Urine filtration membrane under a 4× objective, photographed by an automated digital microscope.
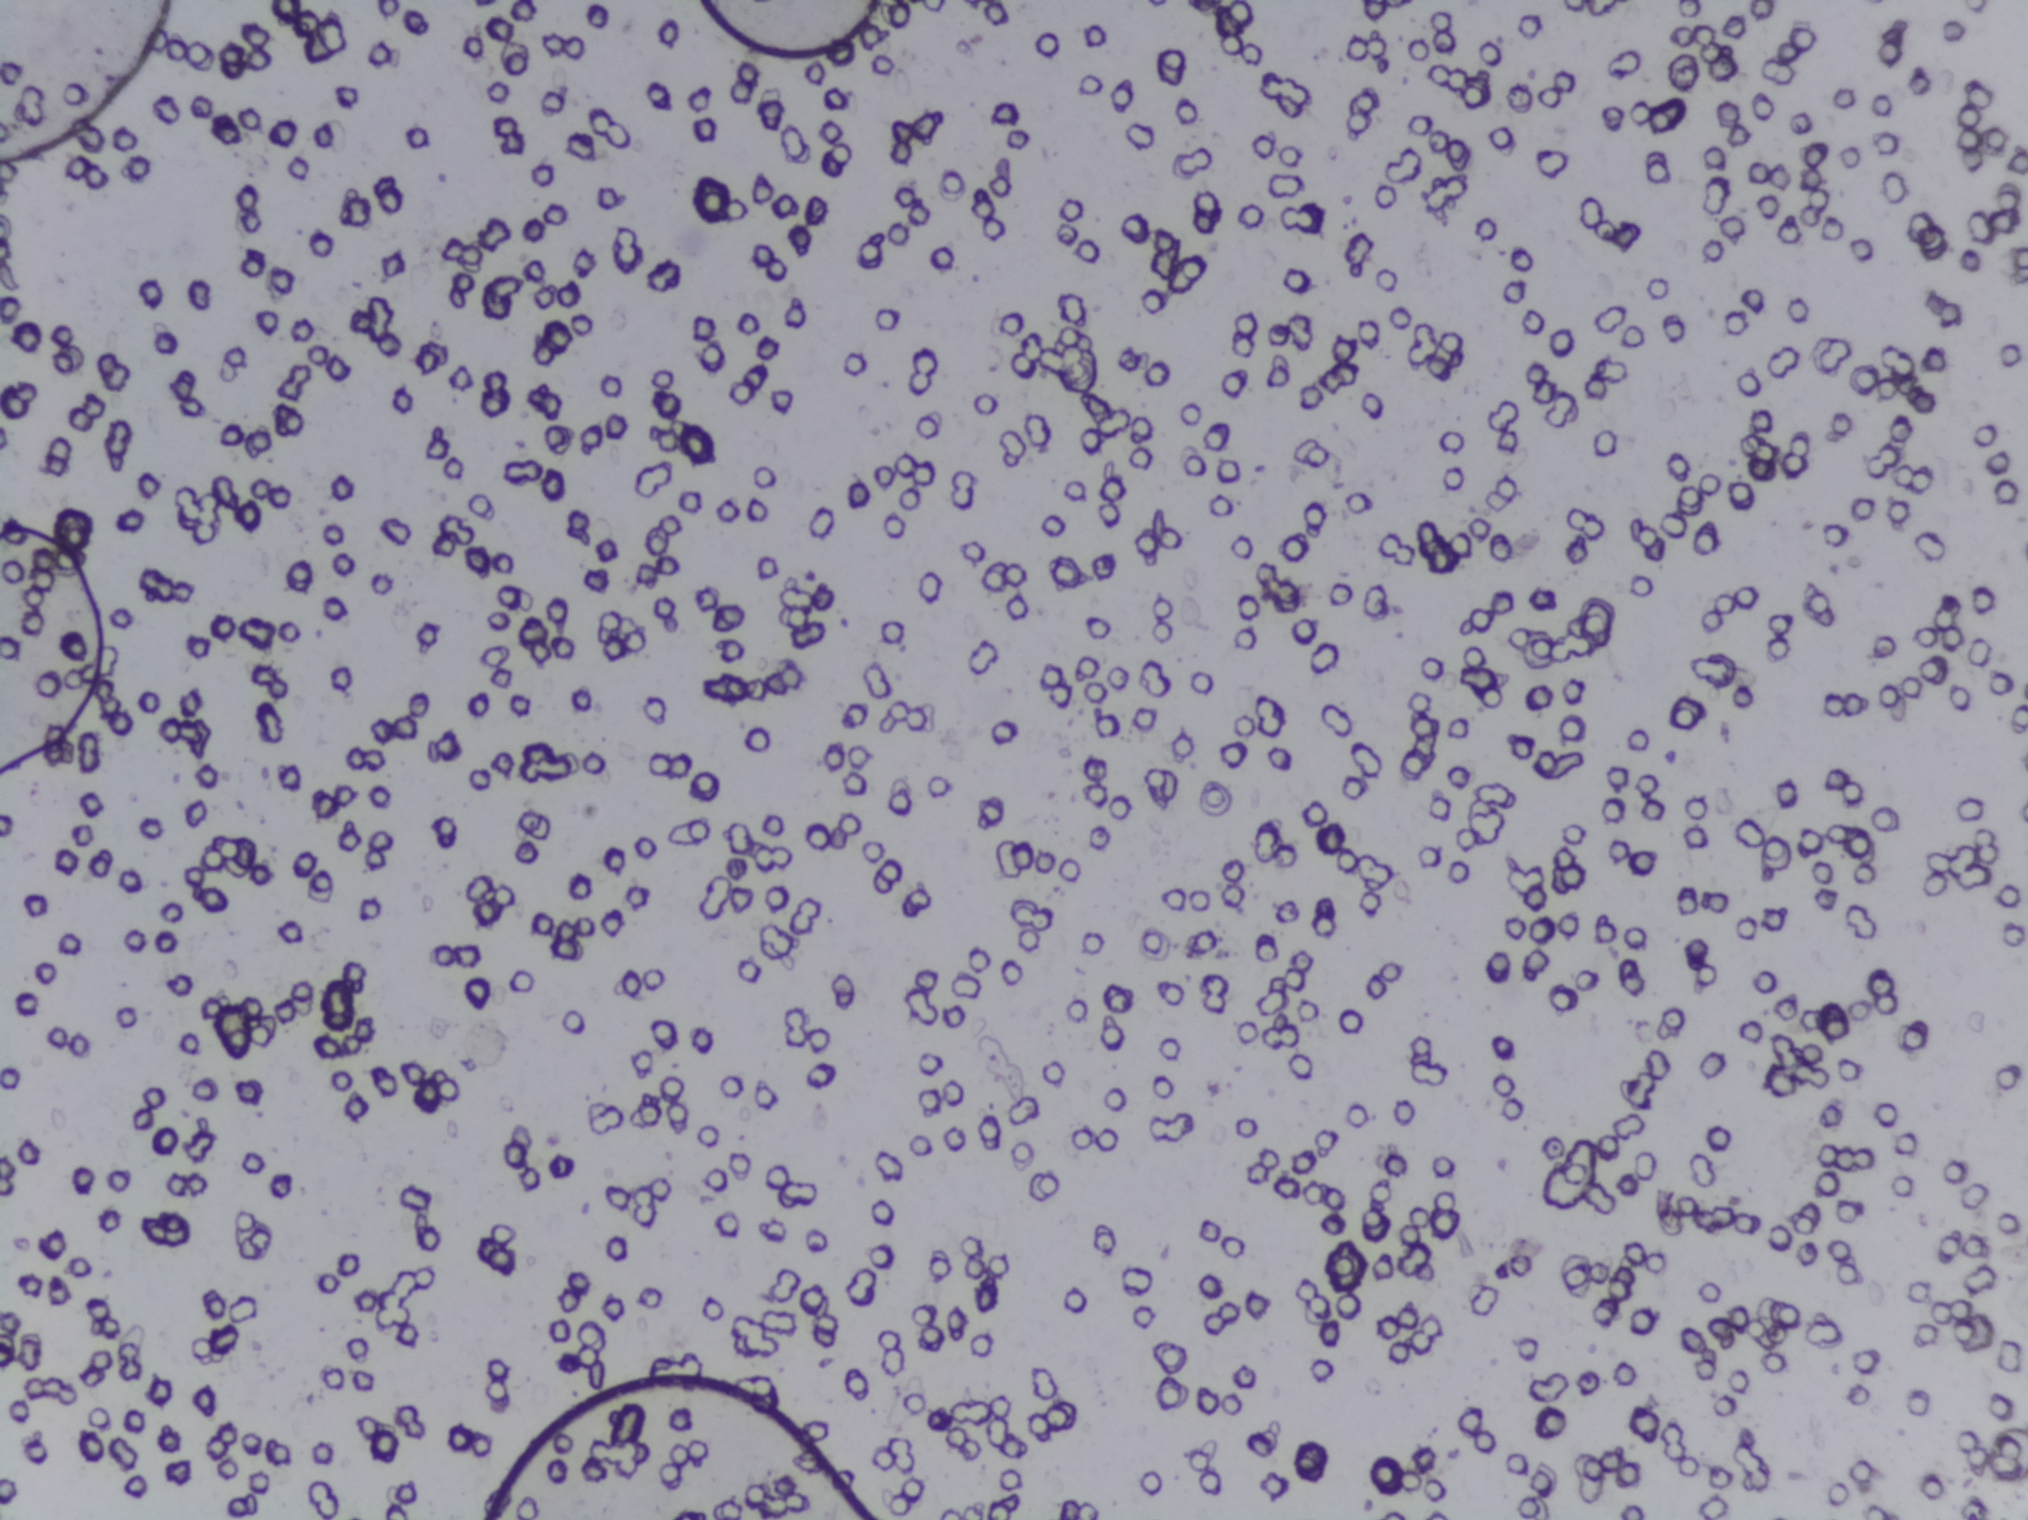
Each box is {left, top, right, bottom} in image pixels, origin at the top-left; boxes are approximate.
Schistosoma eggs: none outlined.